Urine filter membrane photographed through a 4× microscope objective.
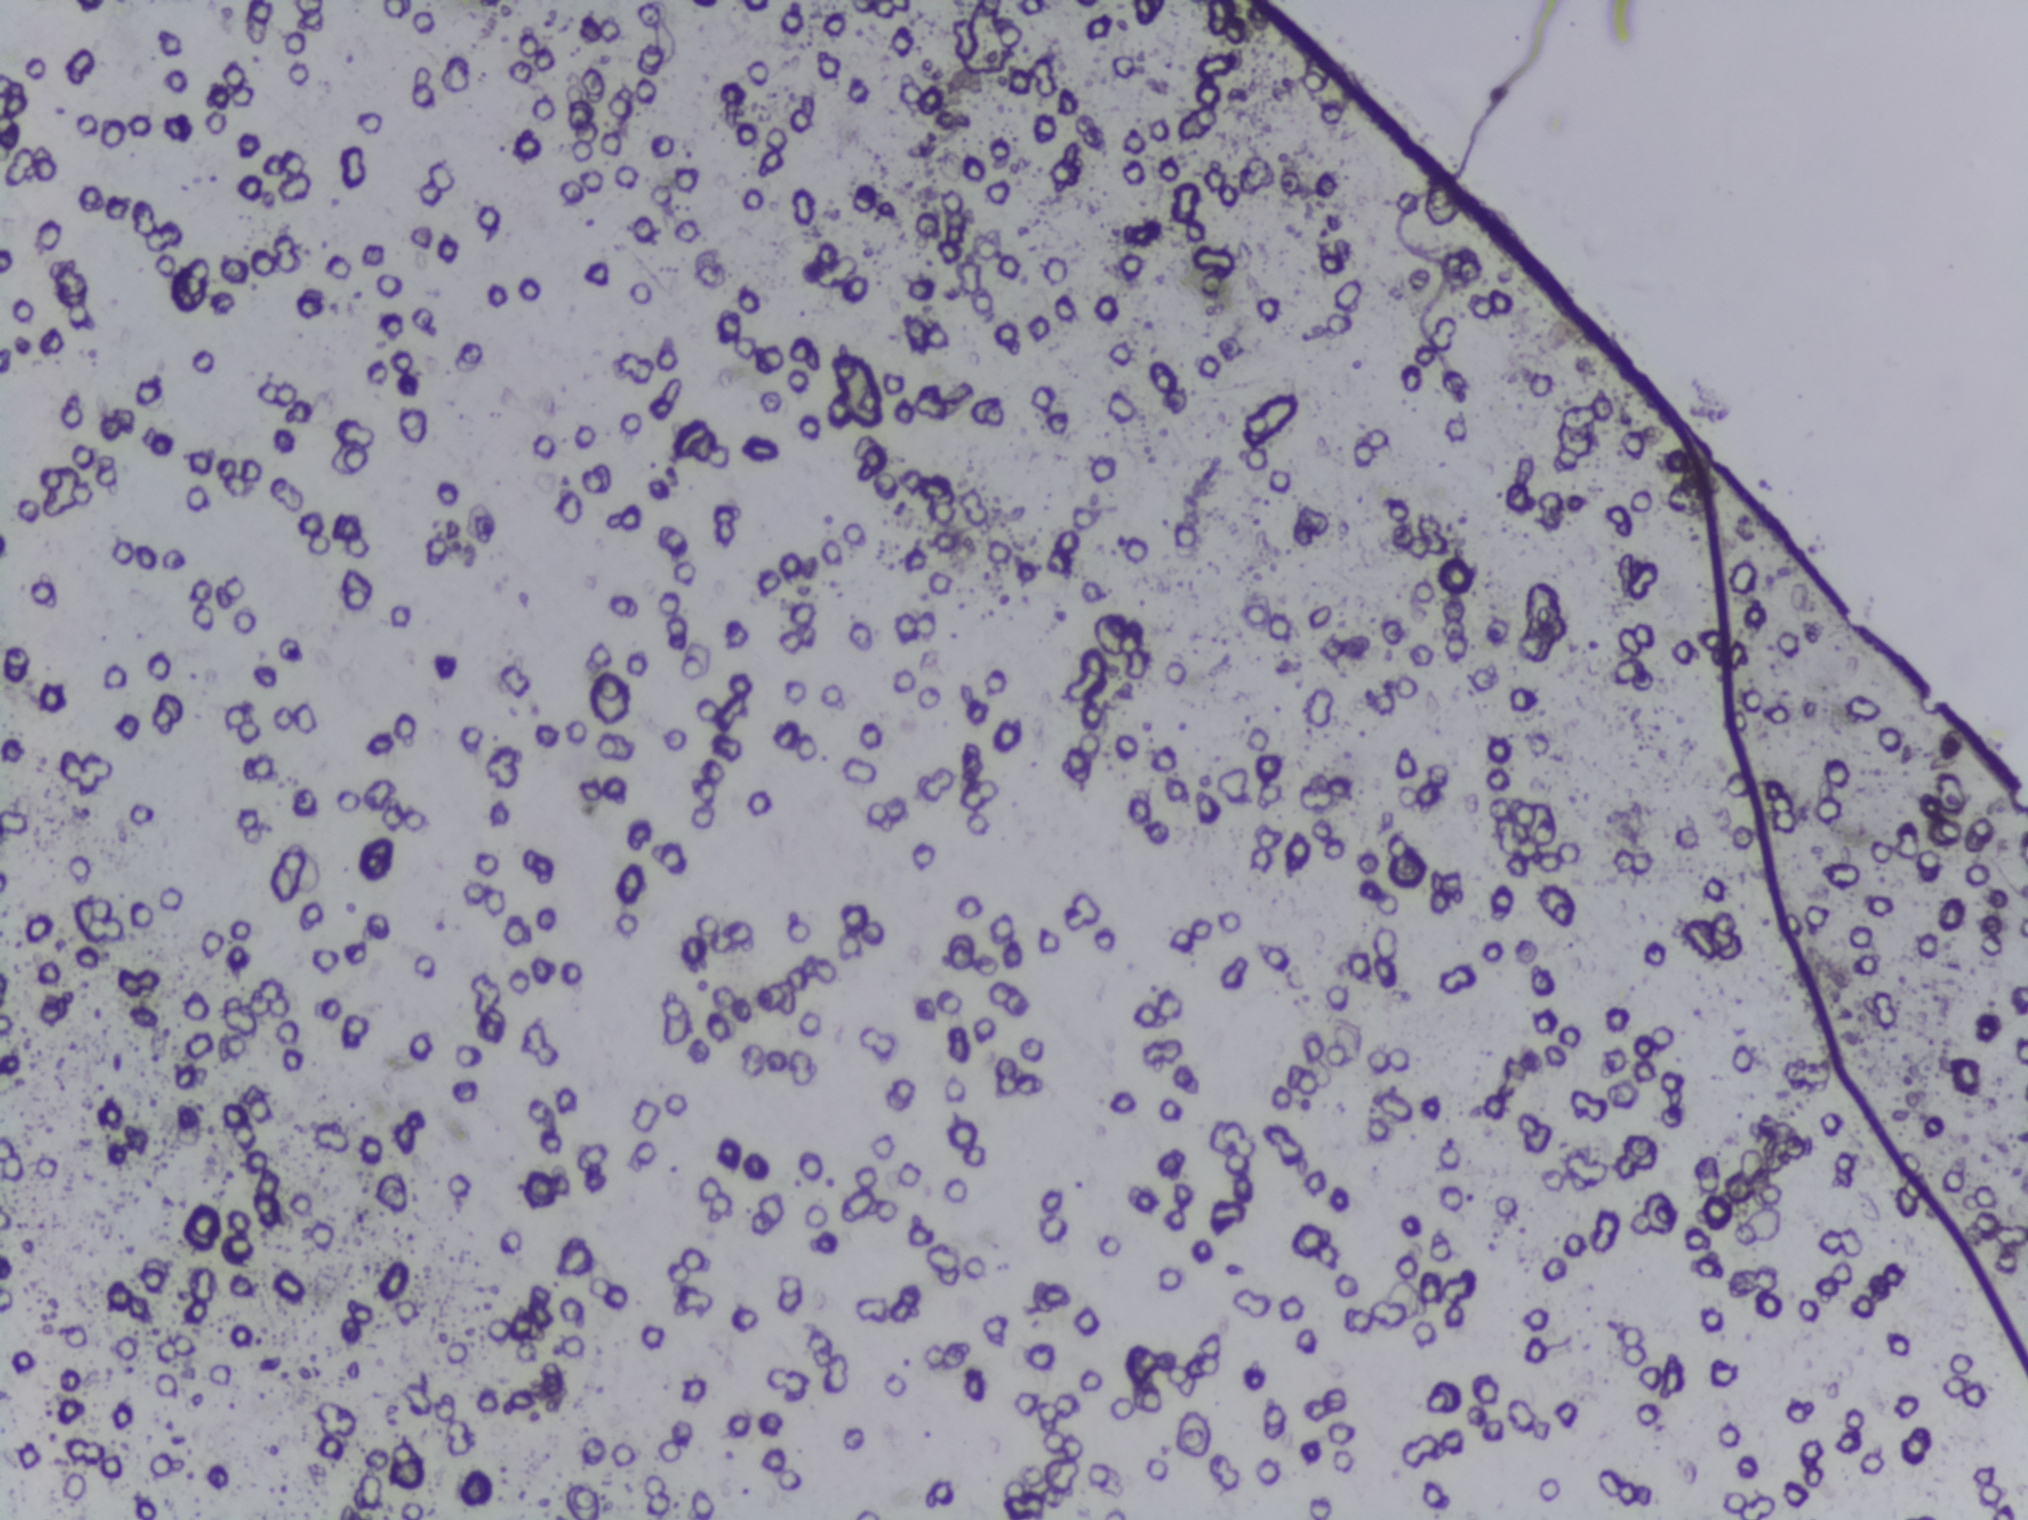
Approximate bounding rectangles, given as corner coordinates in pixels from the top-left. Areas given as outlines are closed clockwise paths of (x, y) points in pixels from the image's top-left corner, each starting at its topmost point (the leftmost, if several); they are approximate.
No area of this image was outlined as a Schistosoma egg.